Photomicrograph of a urine filtration membrane, 4× objective.
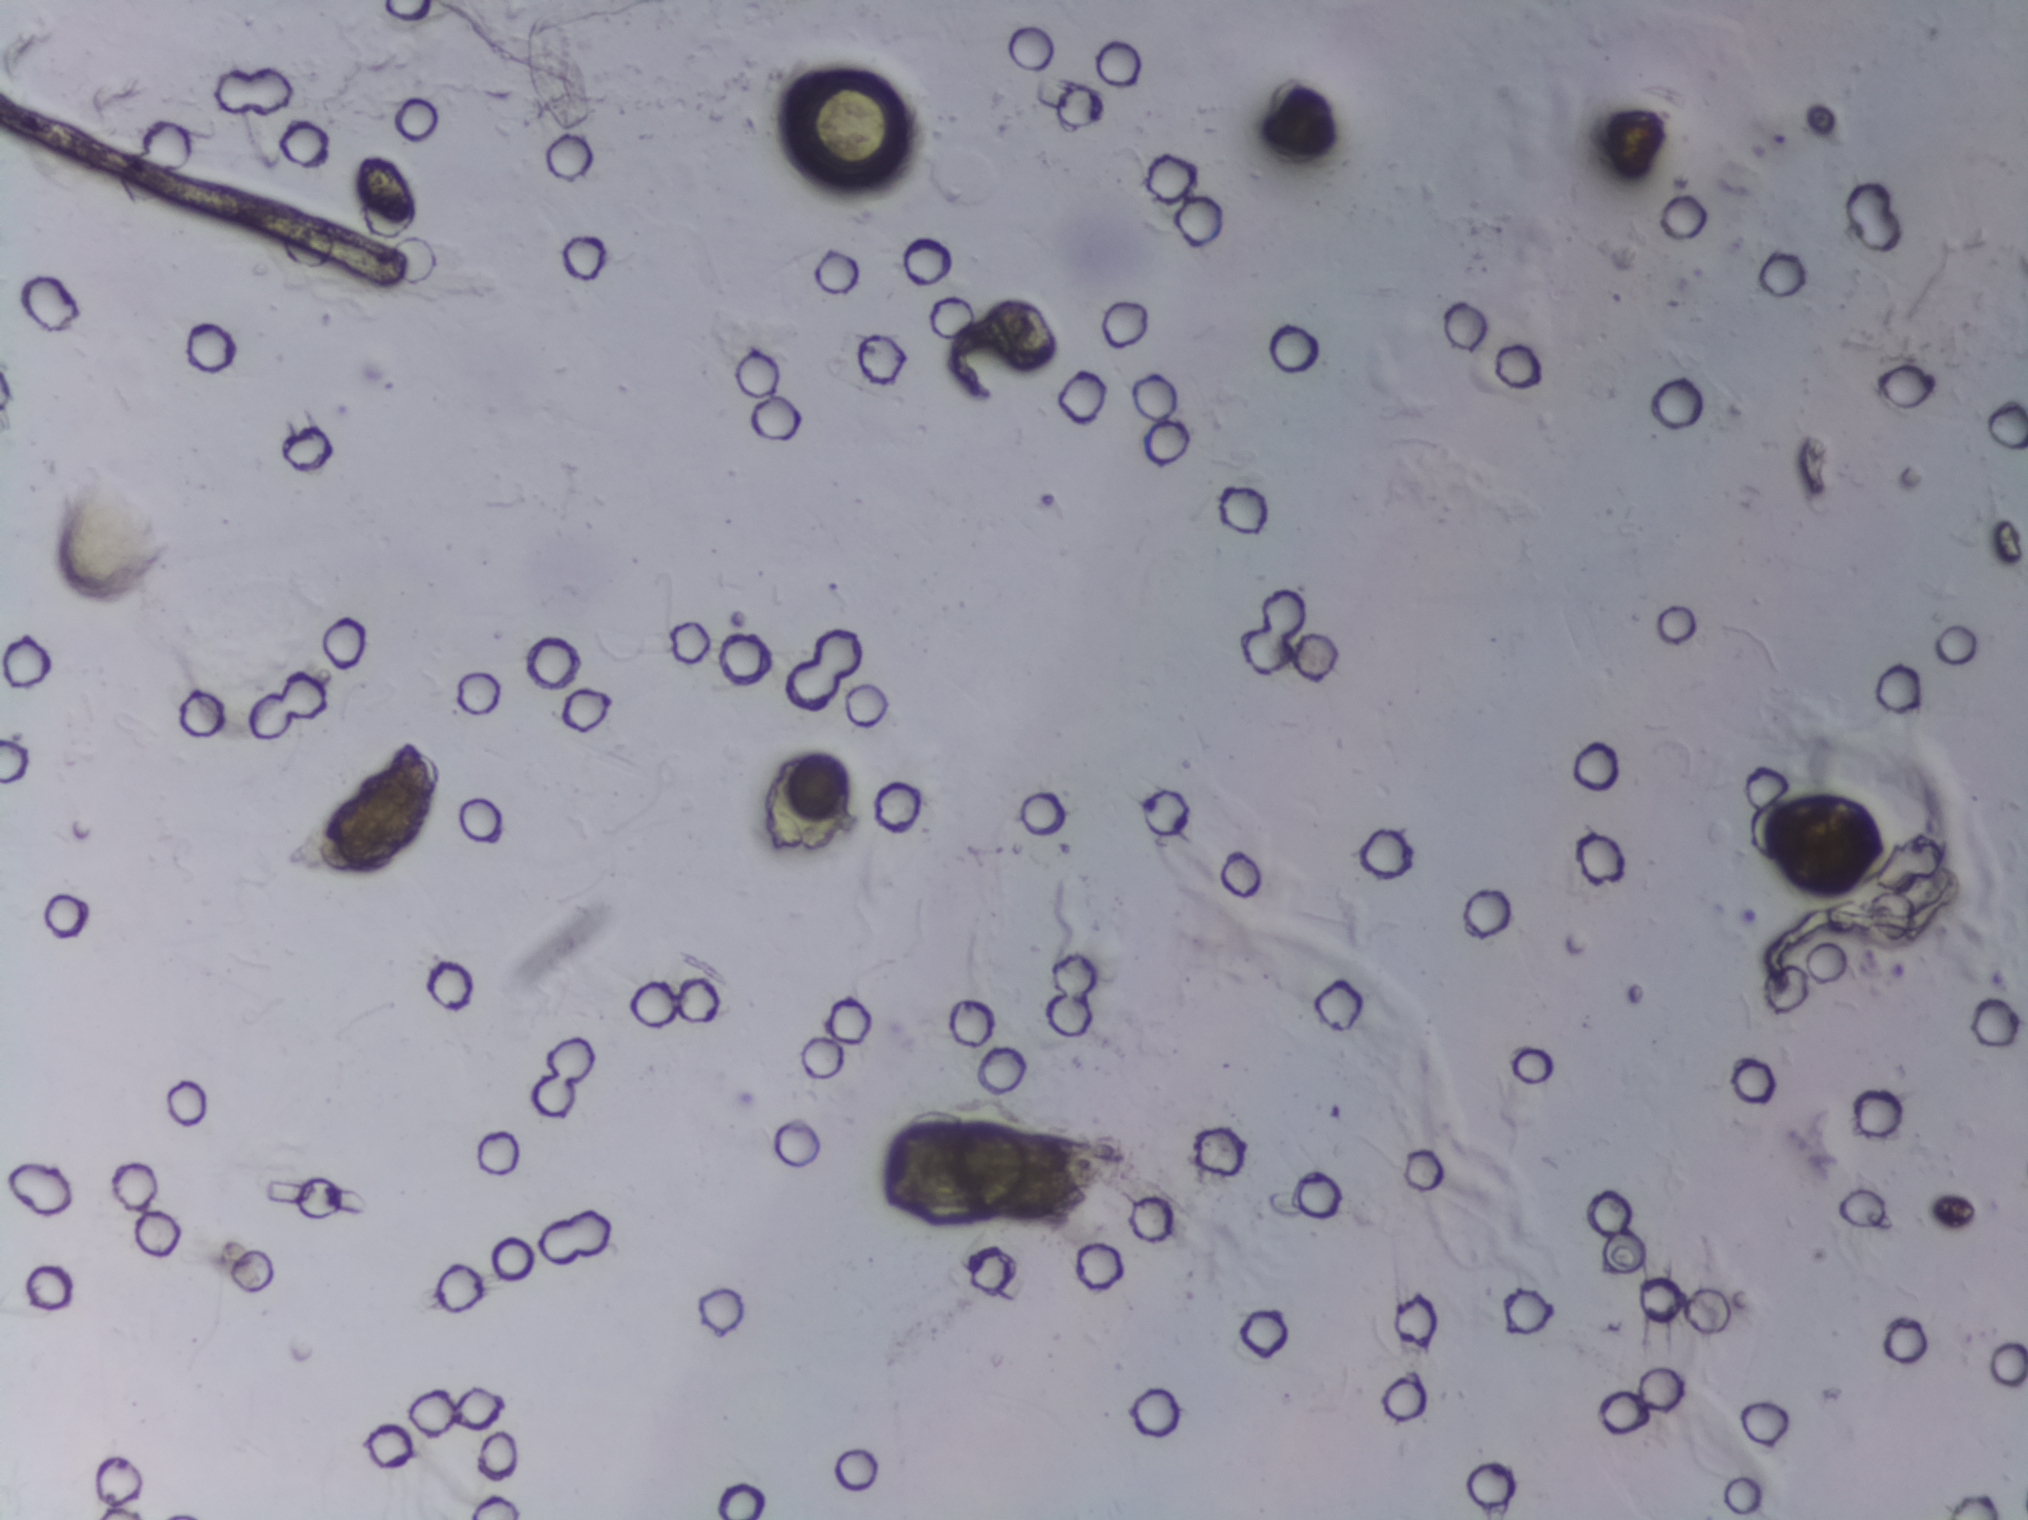
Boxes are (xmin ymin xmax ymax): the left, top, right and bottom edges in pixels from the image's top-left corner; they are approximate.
No area of this image was outlined as a Schistosoma egg.